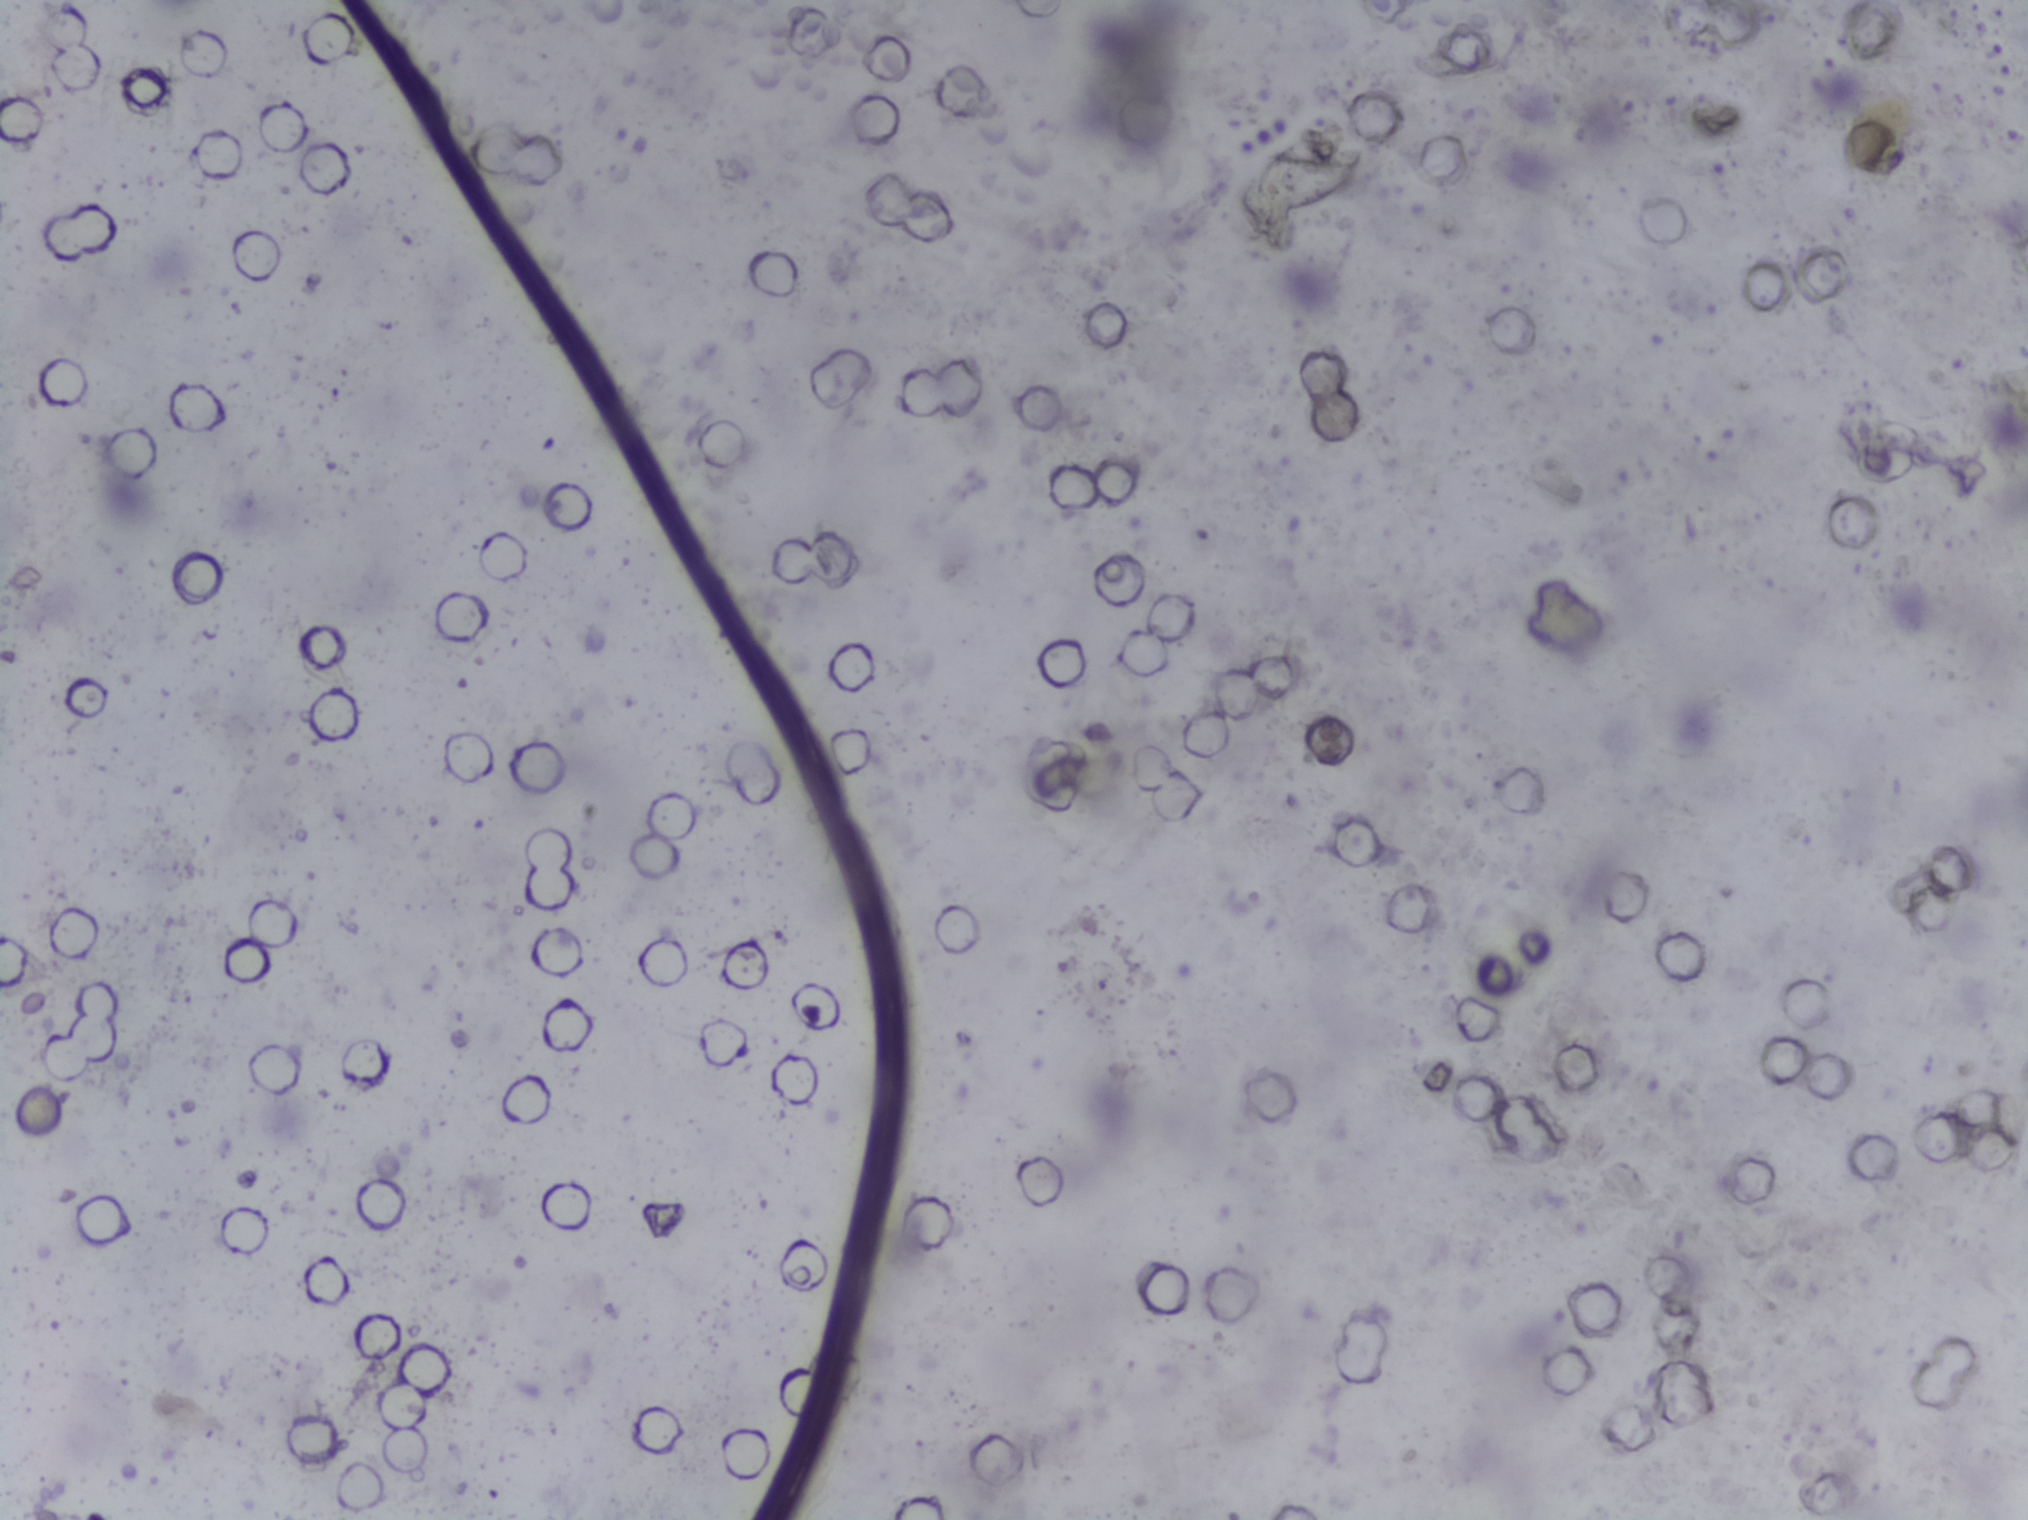
Urine filtration membrane under a 4× objective, photographed by an automated digital microscope.
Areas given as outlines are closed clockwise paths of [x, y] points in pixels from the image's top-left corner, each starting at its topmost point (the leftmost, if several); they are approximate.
No area of this image was outlined as a Schistosoma egg.